Urine filter membrane photographed through a 4× microscope objective.
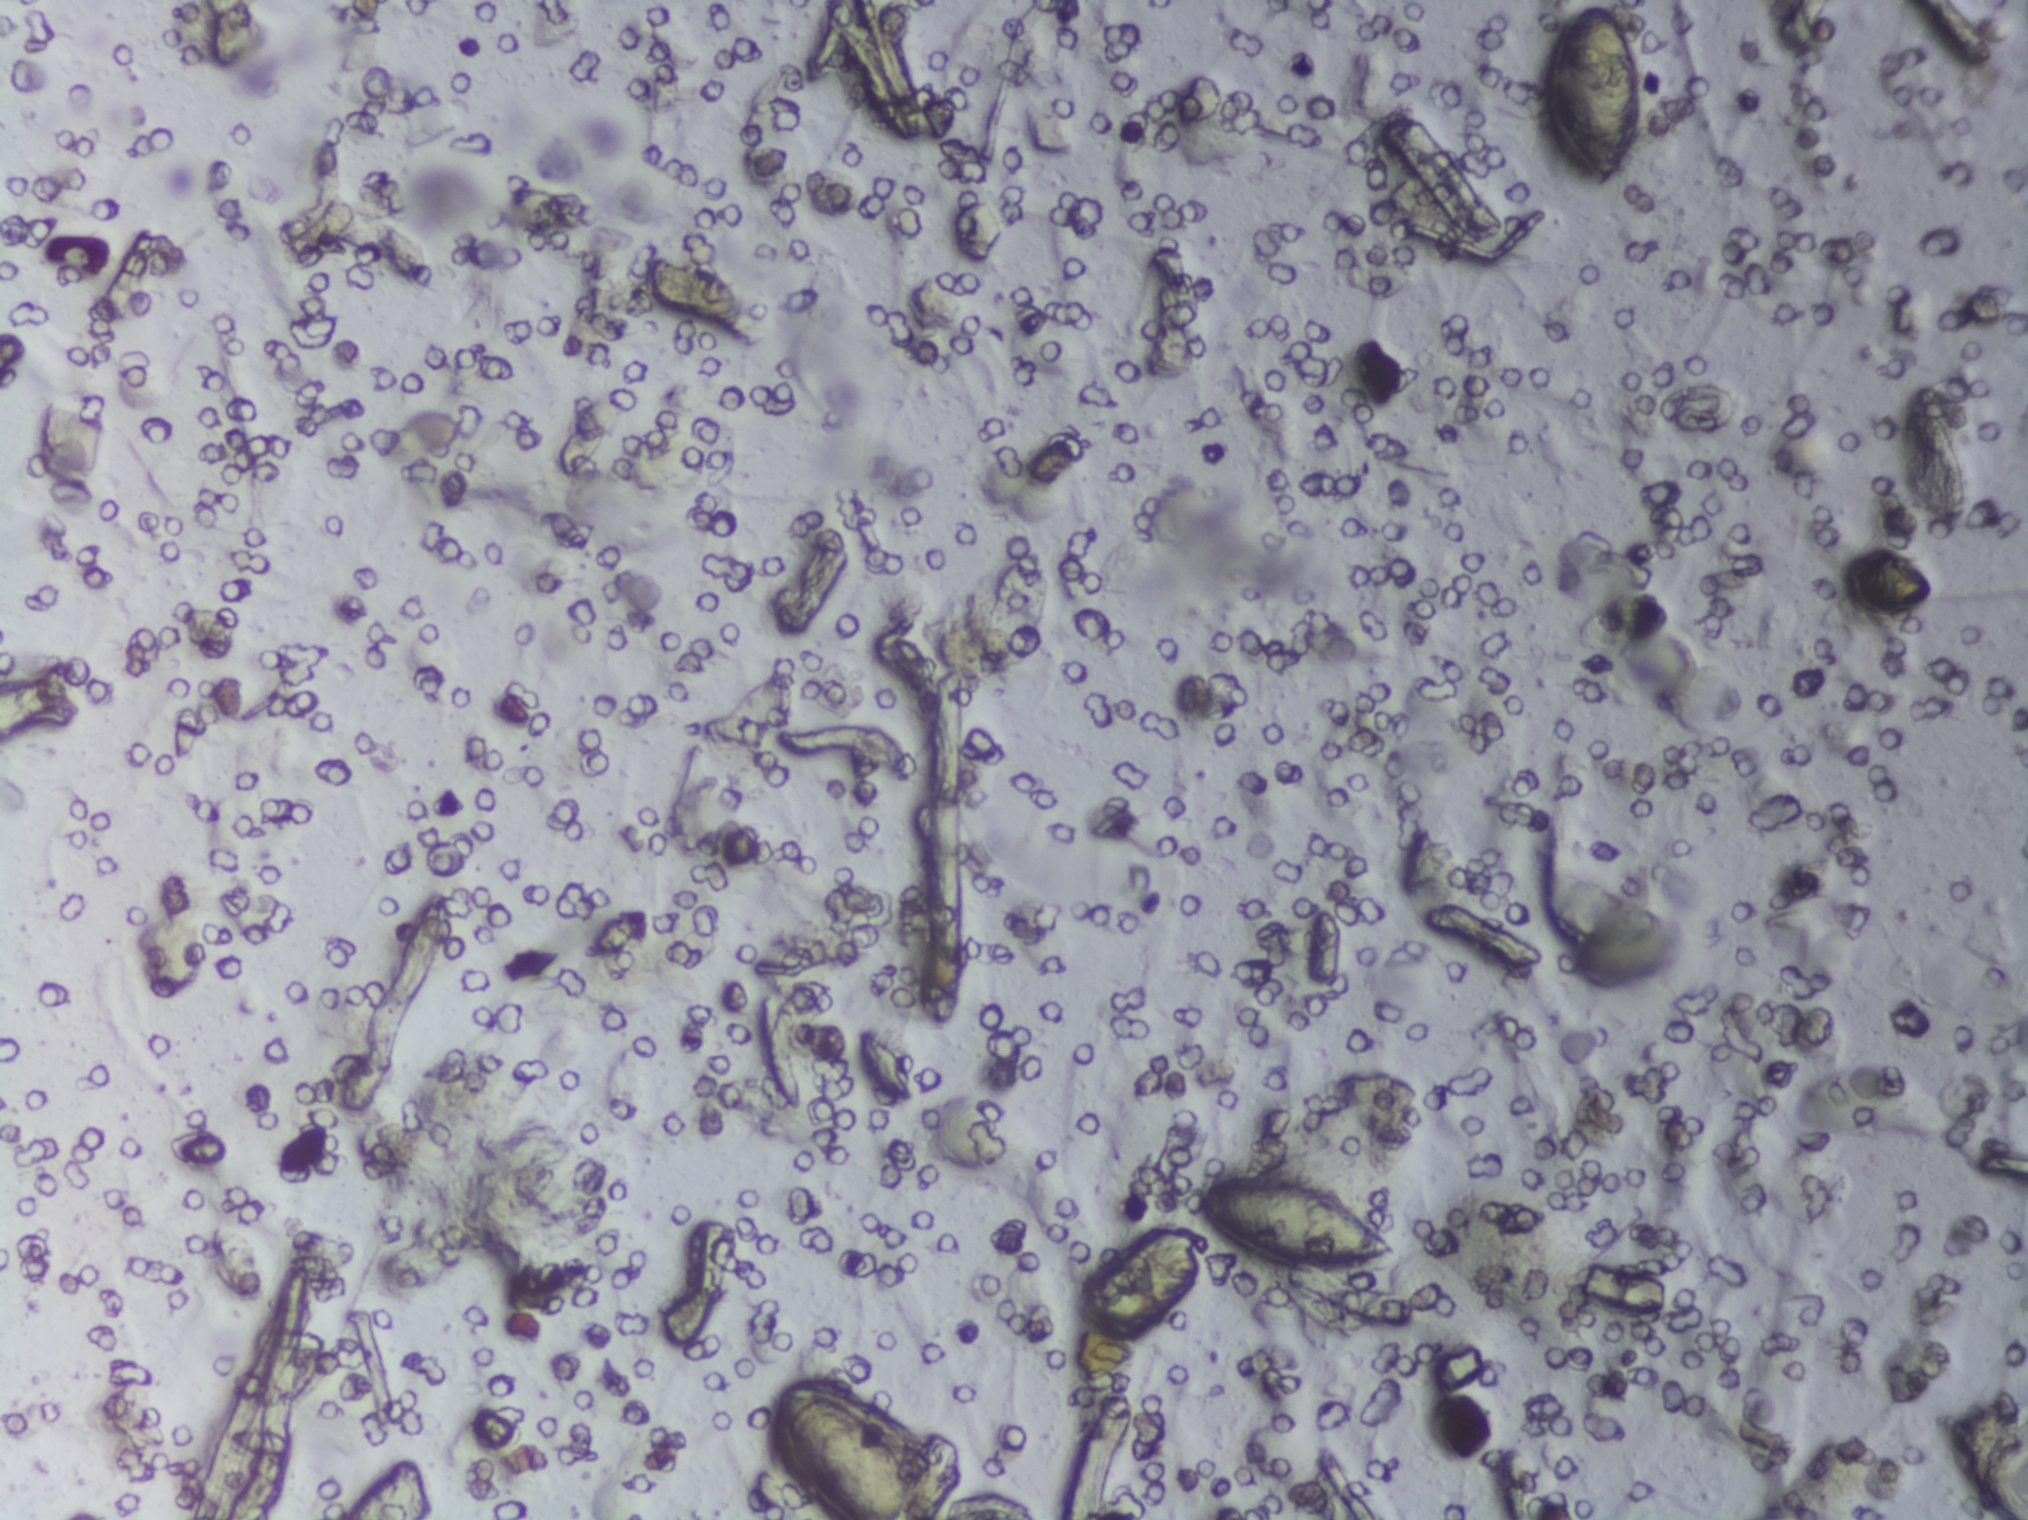
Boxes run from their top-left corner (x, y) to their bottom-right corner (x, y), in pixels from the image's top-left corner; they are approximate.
Three areas of this image are outlined as Schistosoma eggs, from left to right: (775, 1384) to (915, 1519) (reaching the bottom edge of the frame); (1195, 1174) to (1400, 1272); (1549, 0) to (1642, 196) (reaching the top edge of the frame). A single outlined area may contain several eggs.